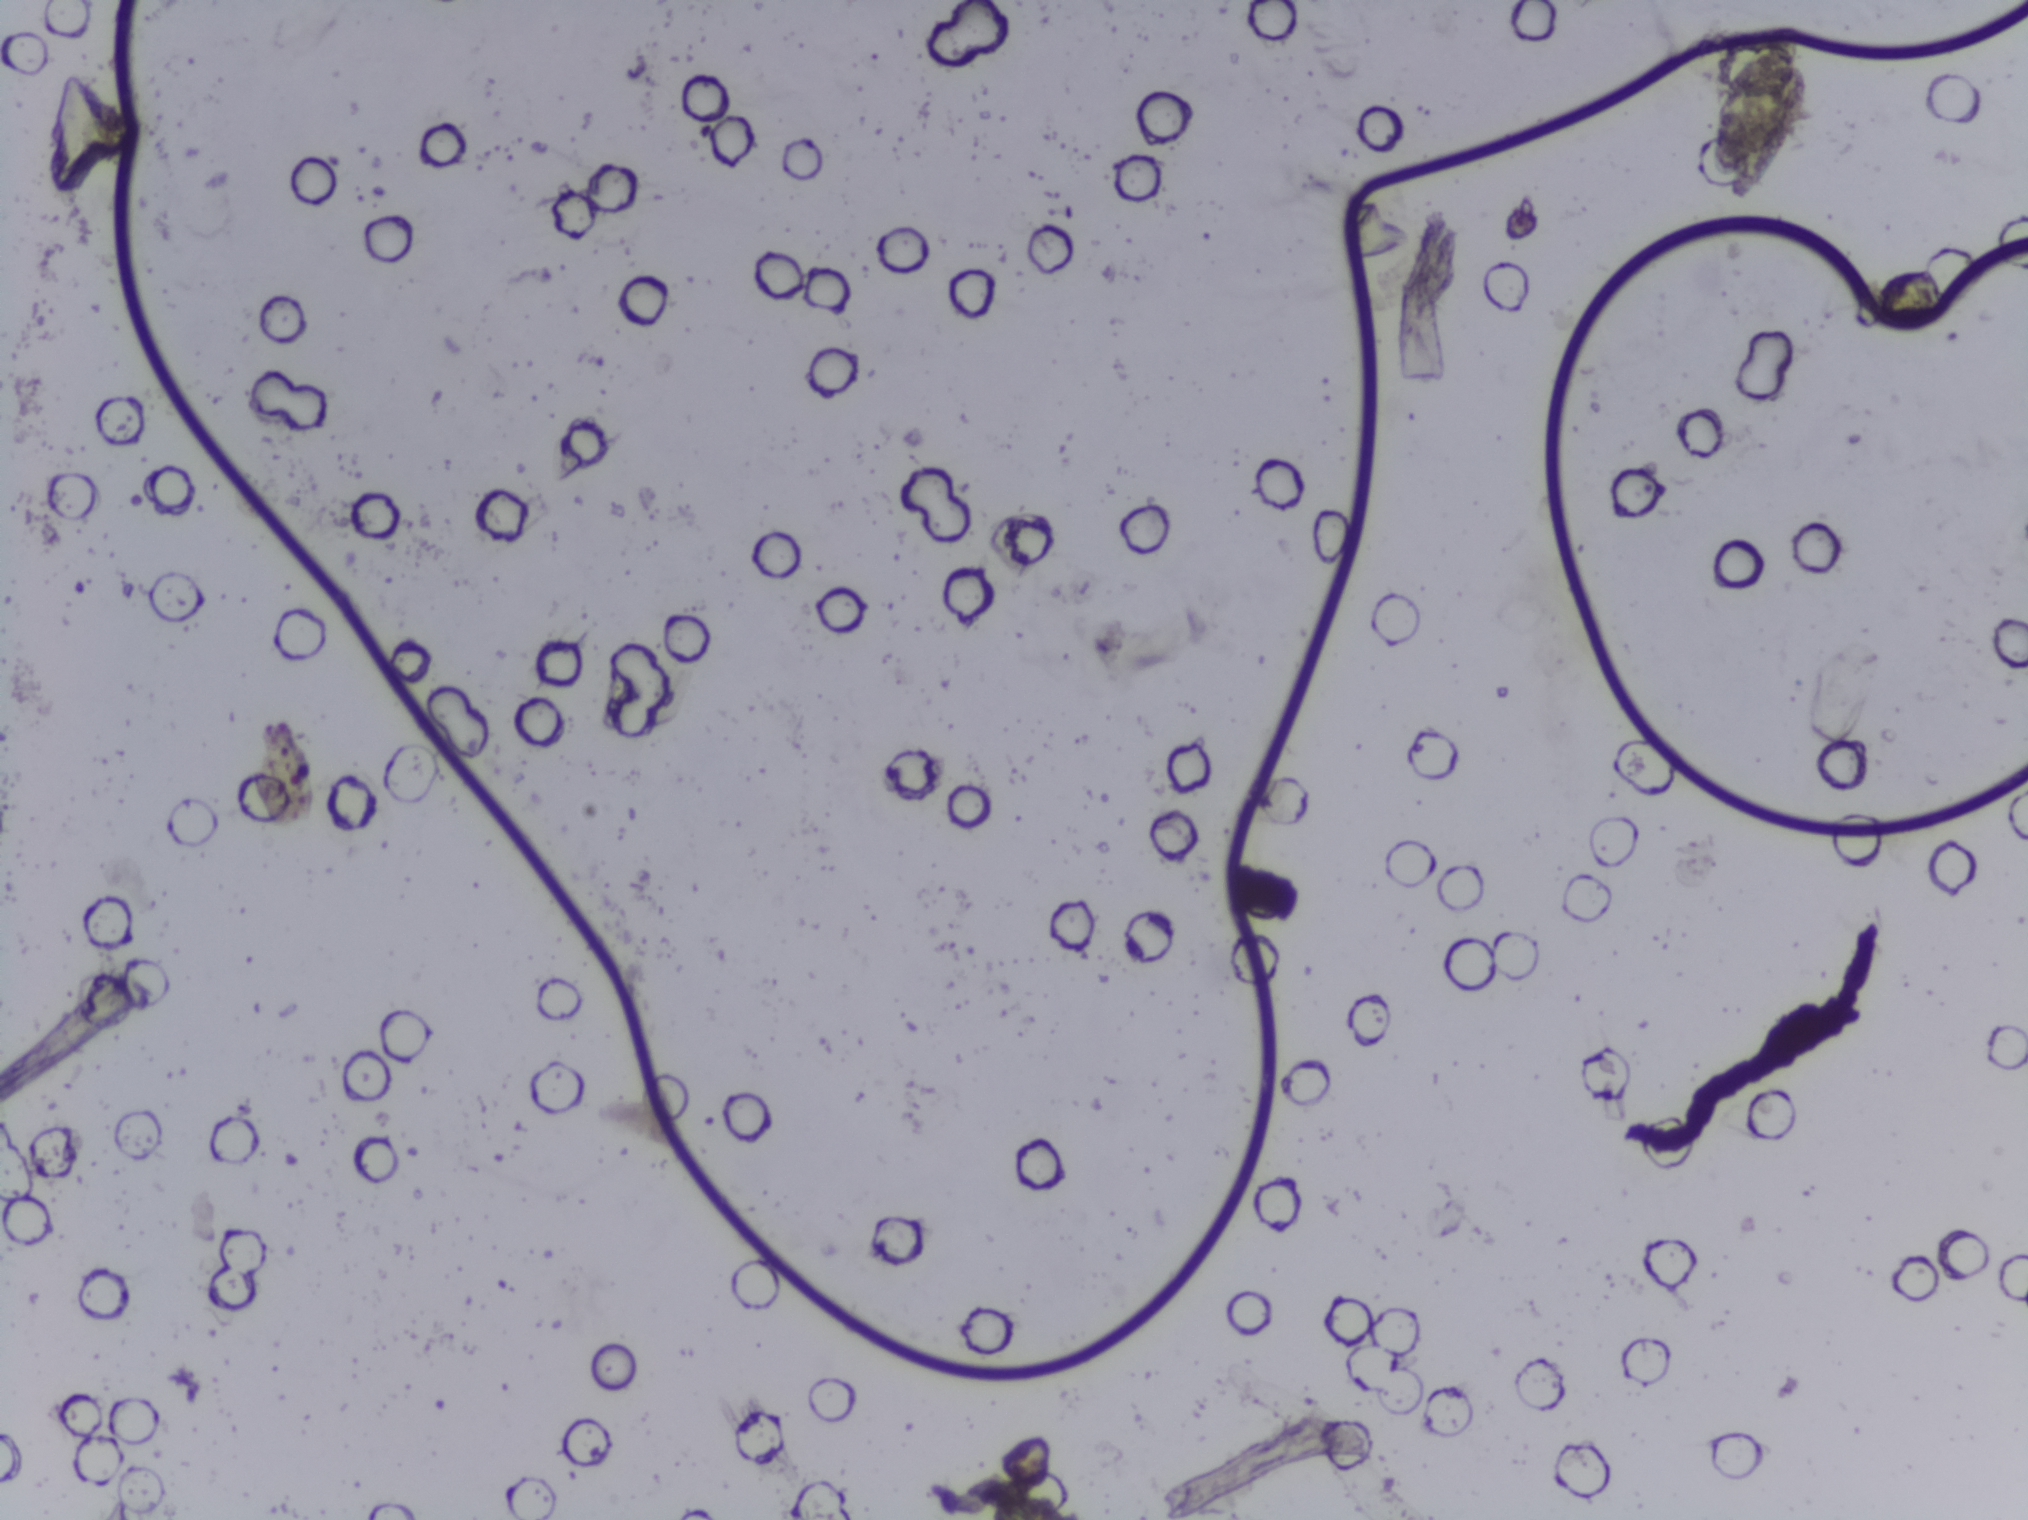
Microscope photograph (4× objective) of a membrane that a urine sample was filtered through.
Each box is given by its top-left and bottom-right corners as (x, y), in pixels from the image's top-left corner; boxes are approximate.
One area of this image is outlined as Schistosoma eggs: top-left (1712, 28), bottom-right (1807, 183). A single outlined area may contain several eggs.